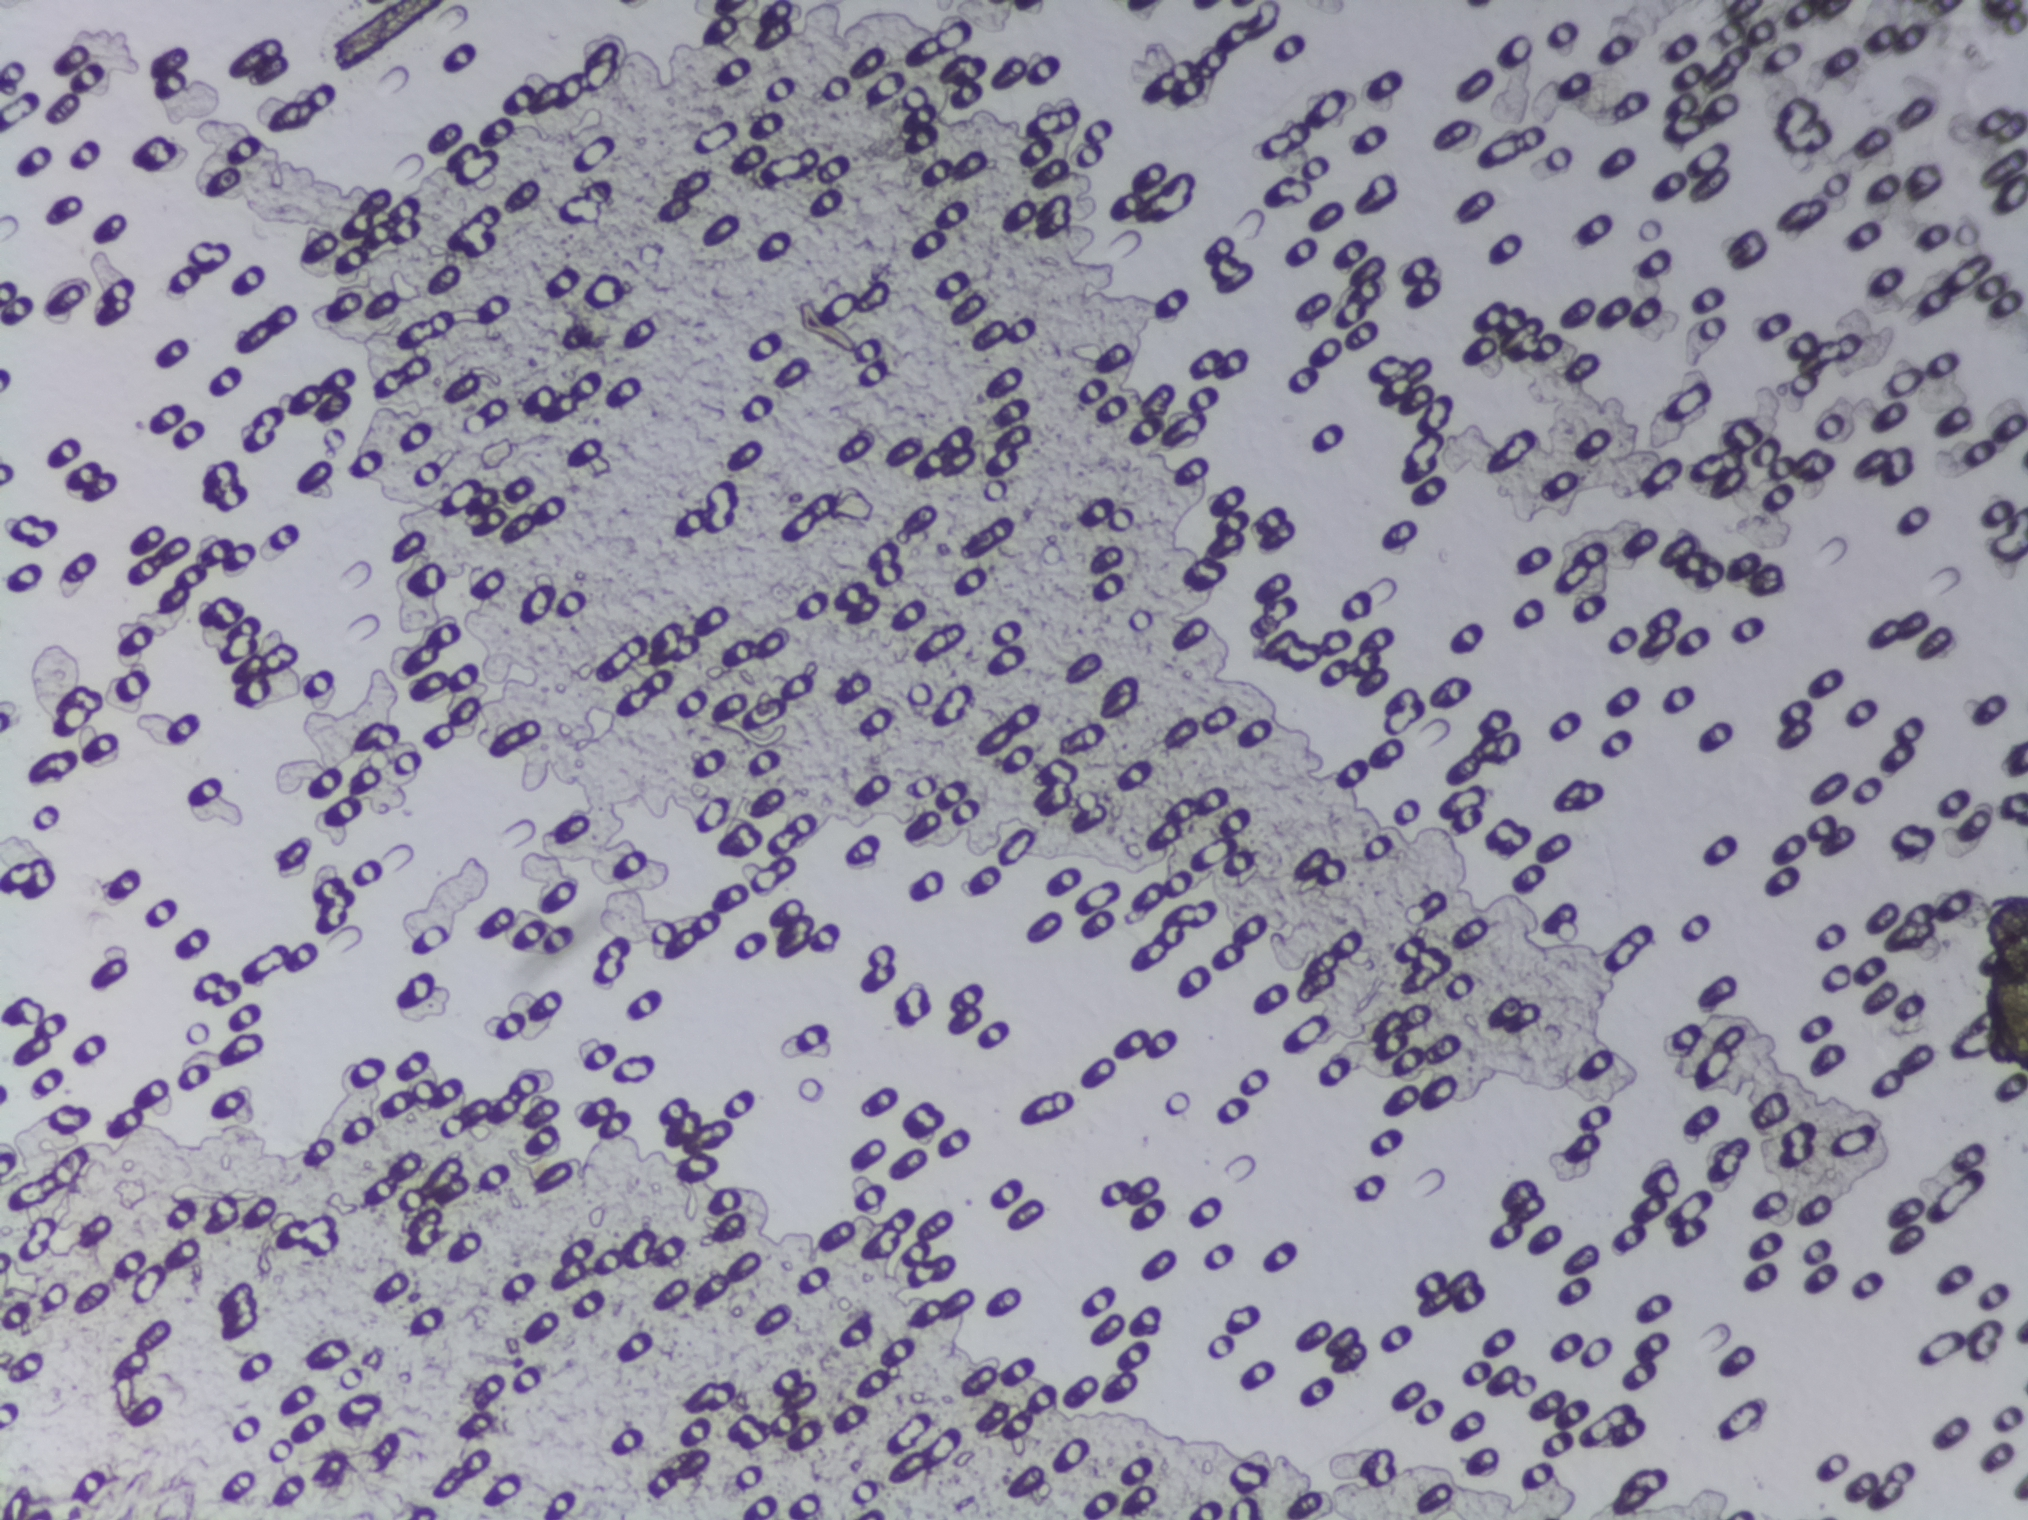
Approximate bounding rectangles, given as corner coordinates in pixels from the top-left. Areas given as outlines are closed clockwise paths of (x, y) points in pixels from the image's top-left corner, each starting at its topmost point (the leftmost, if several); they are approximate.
Schistosoma eggs: none outlined.
Microscope photograph (4× objective) of a membrane that a urine sample was filtered through.